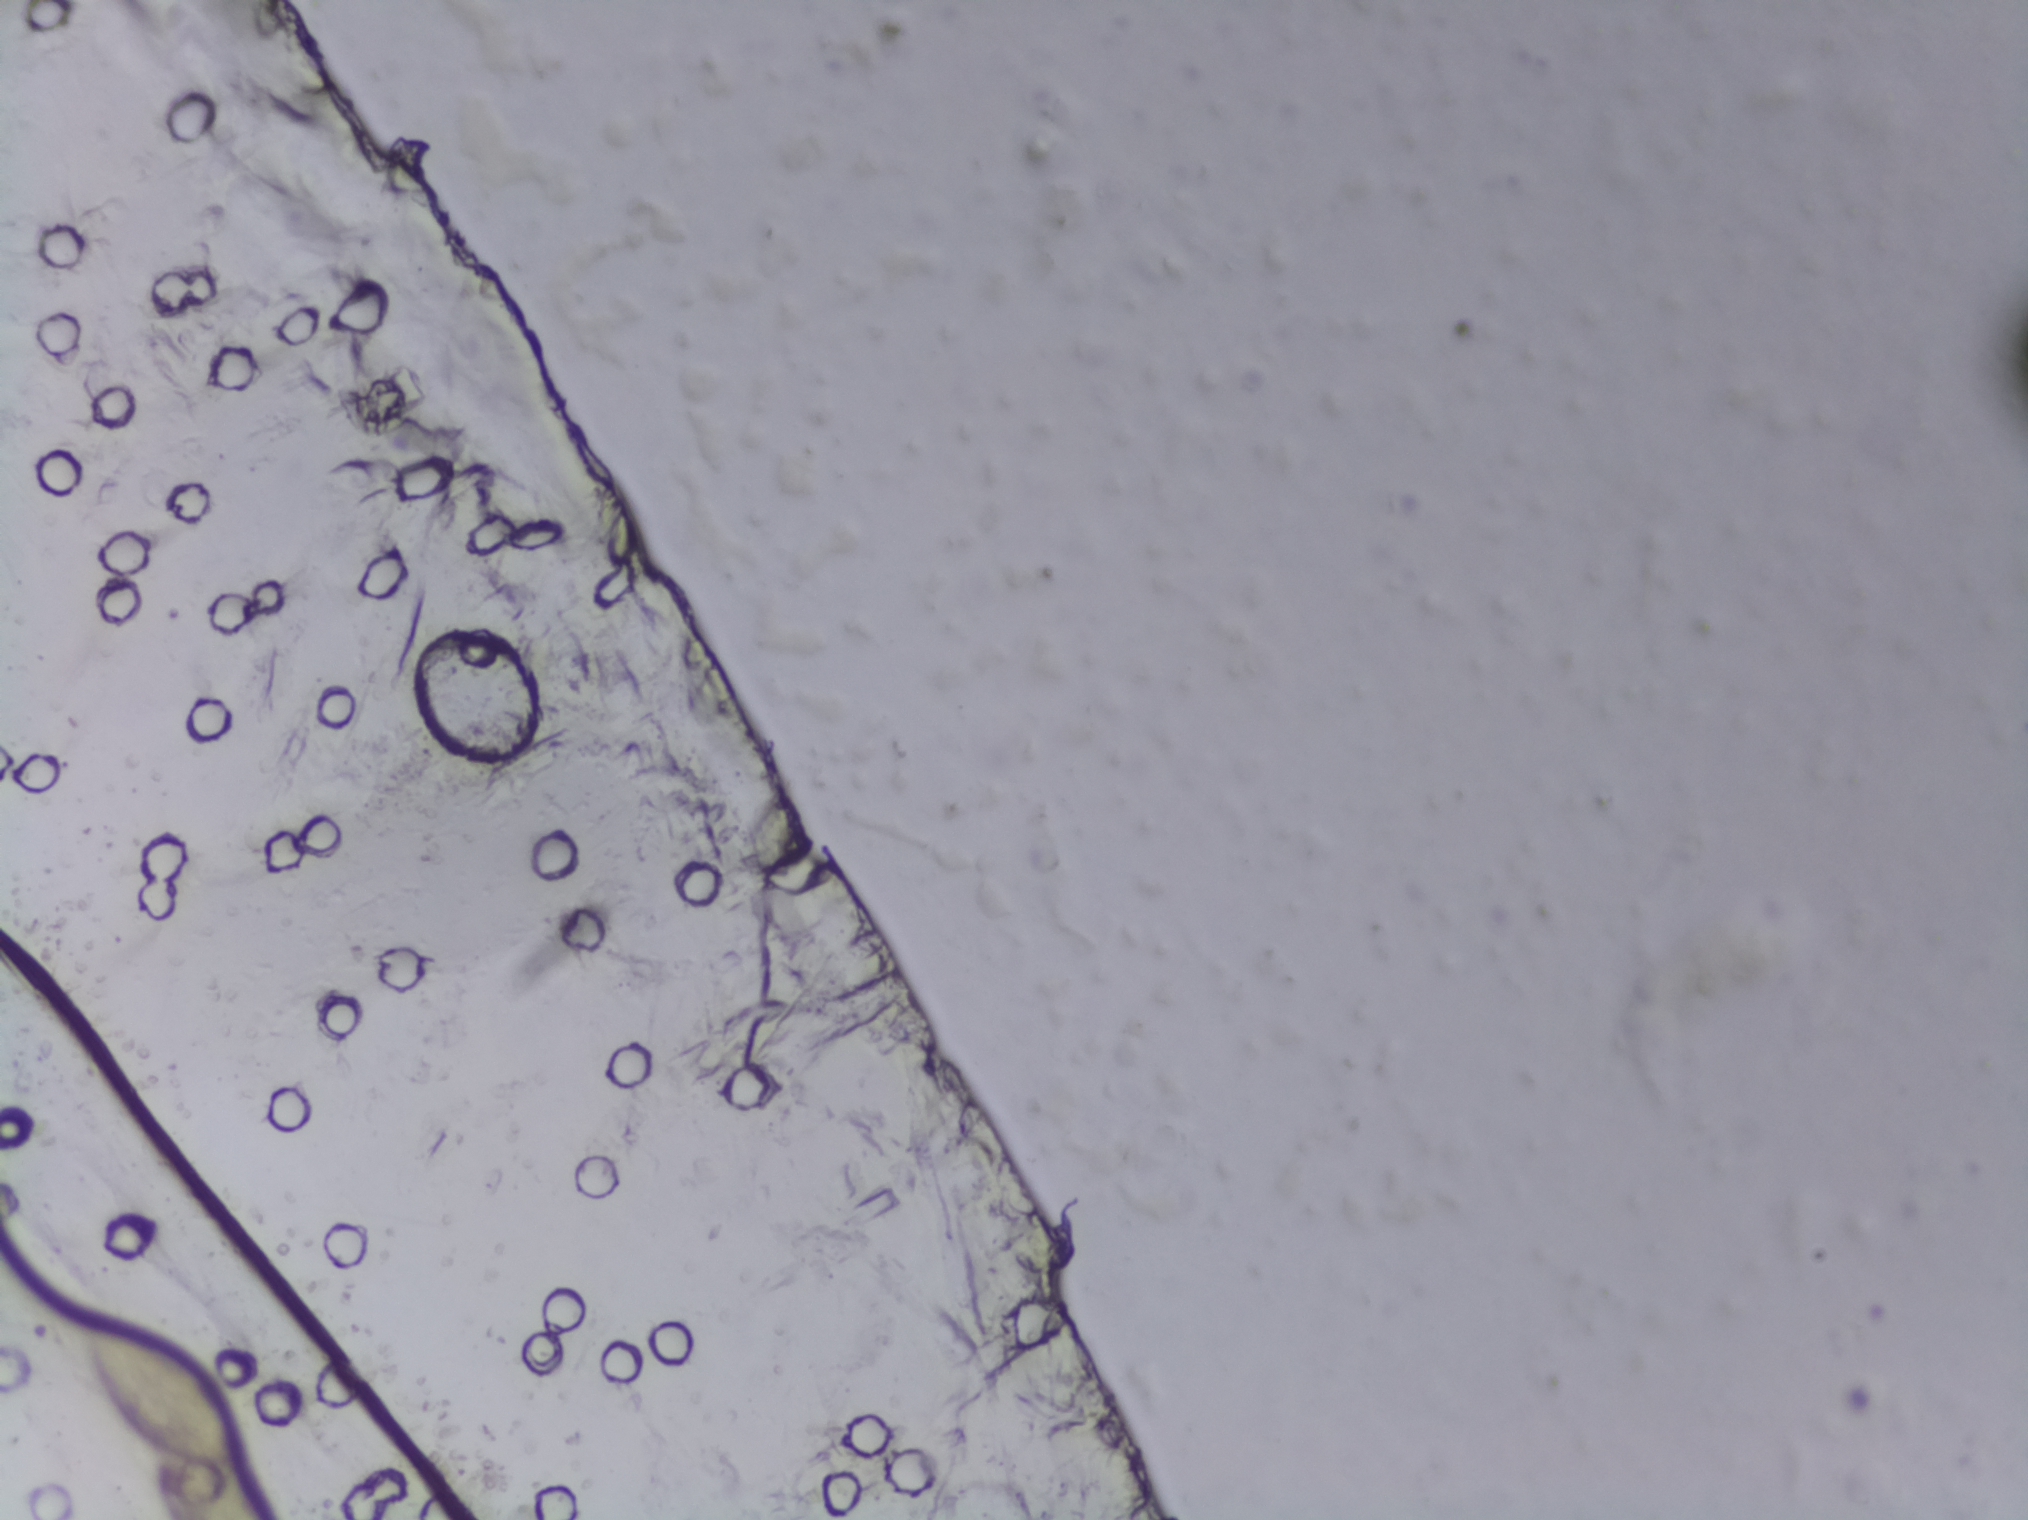
One field of view of a urine filter membrane, 4× objective, 2028 × 1520 pixels. The image covers about 1.5 × 1.1 mm of the membrane.
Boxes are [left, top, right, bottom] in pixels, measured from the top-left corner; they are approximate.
Findings: one area outlined as Schistosoma eggs. Location: [87, 1318, 275, 1519] (reaching the bottom edge of the frame). About 0.7% of the image's pixels are marked (the marked pixels themselves, not the box around them). An outlined area can hold more than one egg.